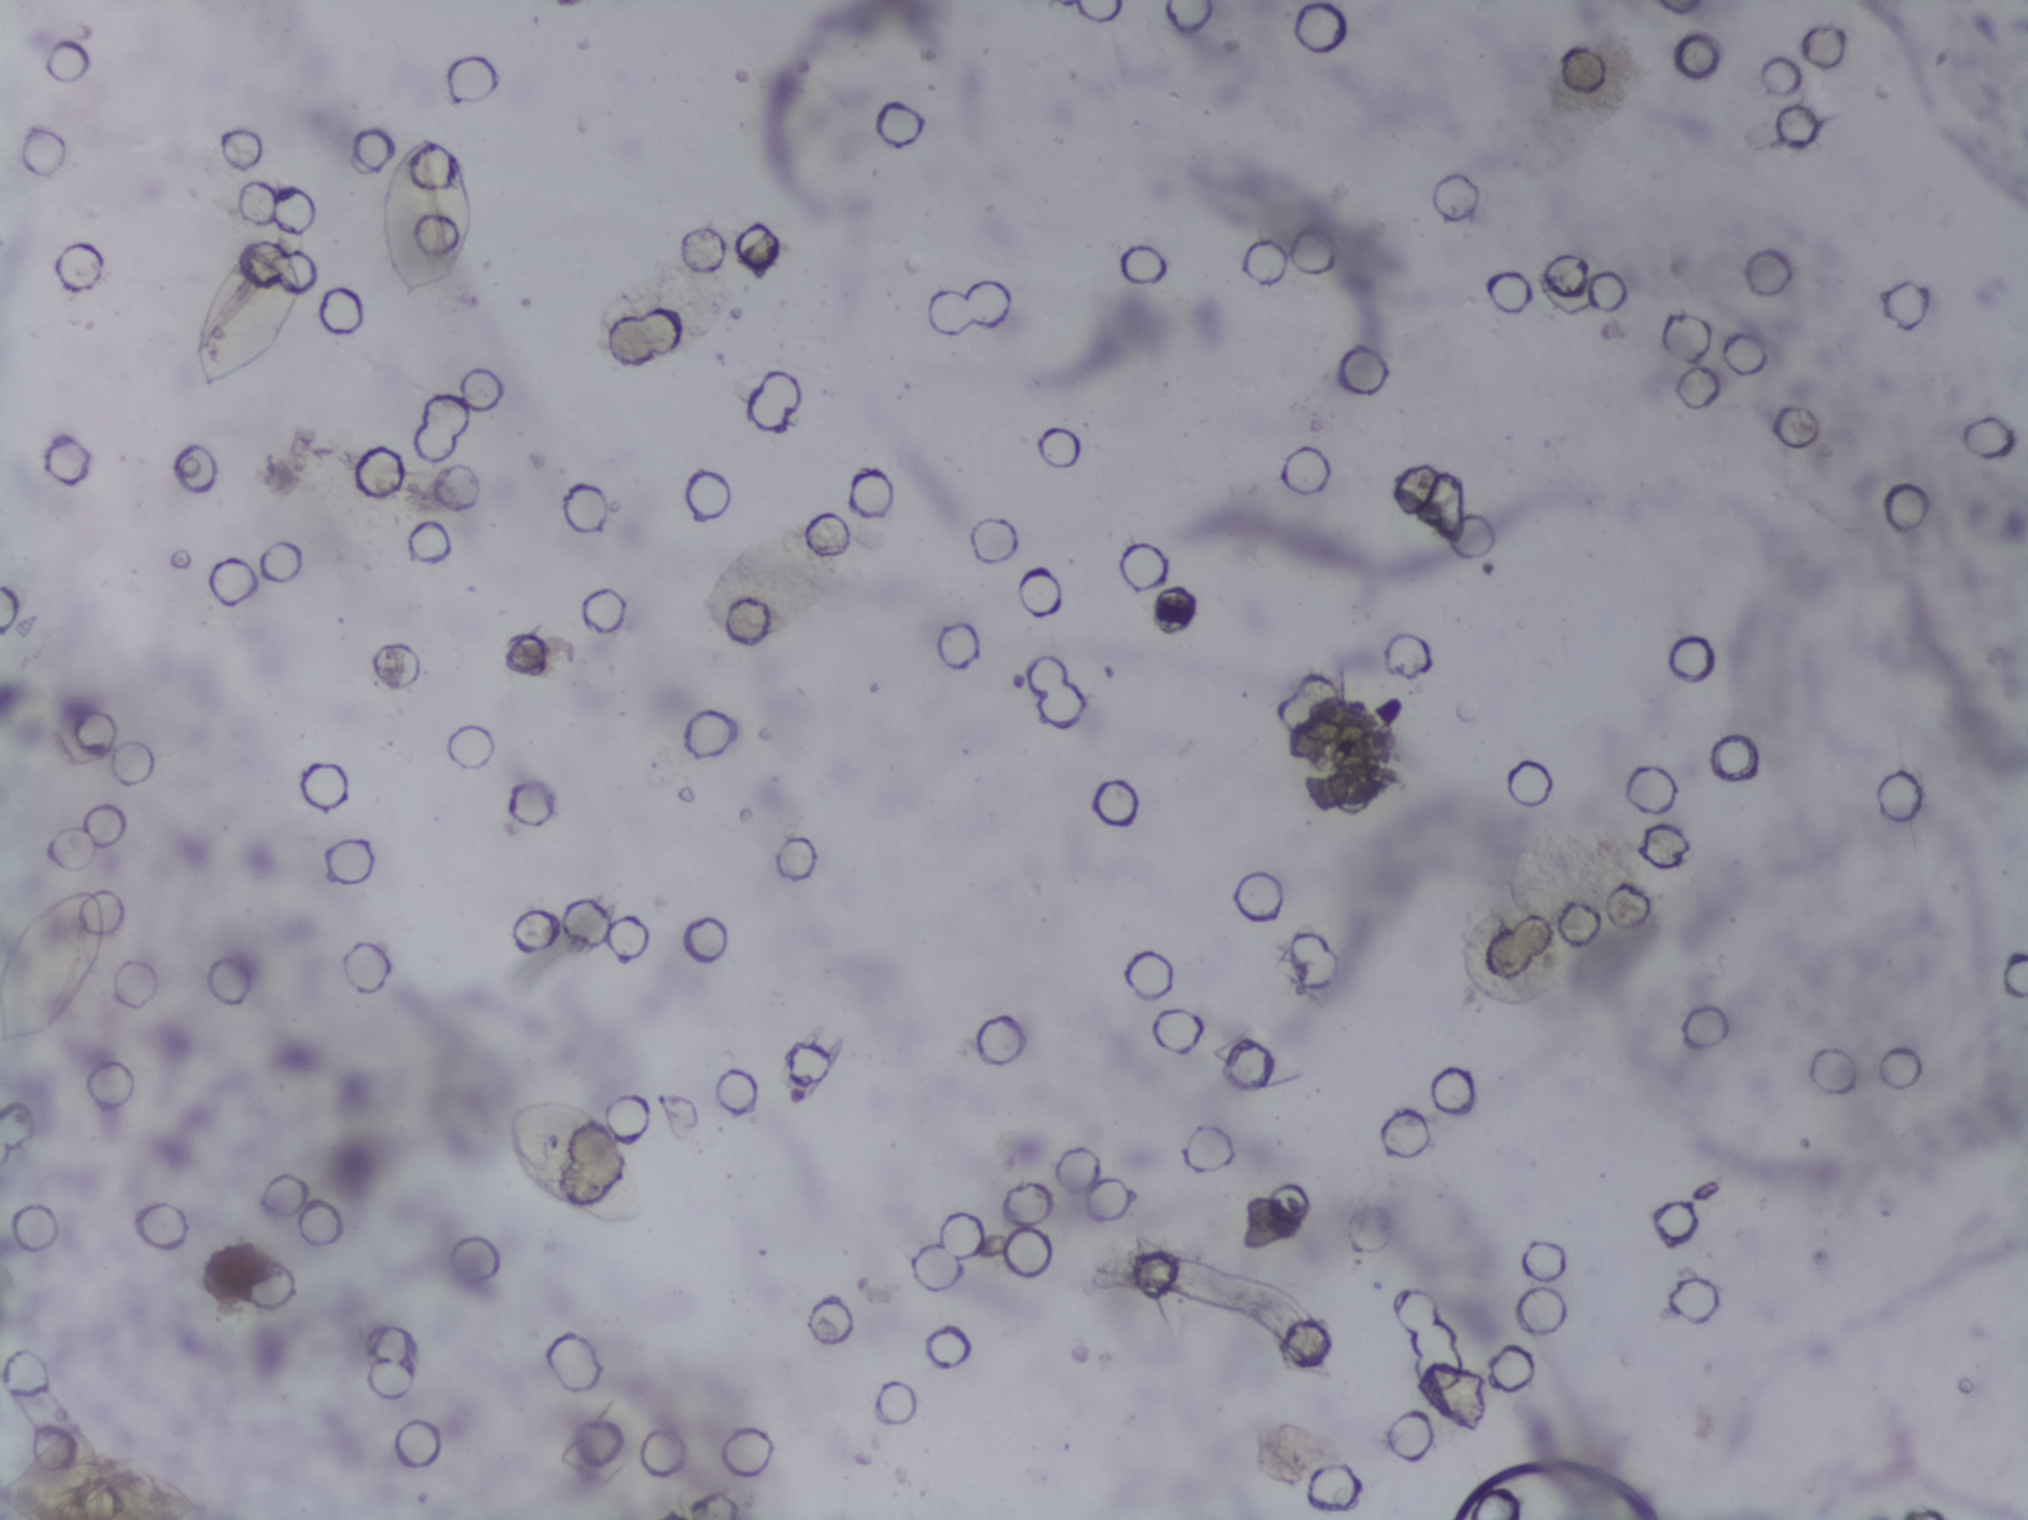
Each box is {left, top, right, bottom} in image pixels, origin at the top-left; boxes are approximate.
Findings: four areas outlined as Schistosoma eggs. Locations: {0, 882, 107, 1046} (reaching the left edge of the frame); {194, 237, 306, 397}; {377, 128, 478, 305}; {503, 1092, 648, 1225}. The marked pixels themselves, not the boxes around them, cover about 1.7% of the image. Eggs that touch can end up inside the same outlined area. A marked egg may occasionally be S. mansoni rather than S. haematobium.
Microscope photograph (4× objective) of a membrane that a urine sample was filtered through. The image covers about 1.5 × 1.1 mm of the membrane.